Urine filtration membrane under a 4× objective, photographed by an automated digital microscope.
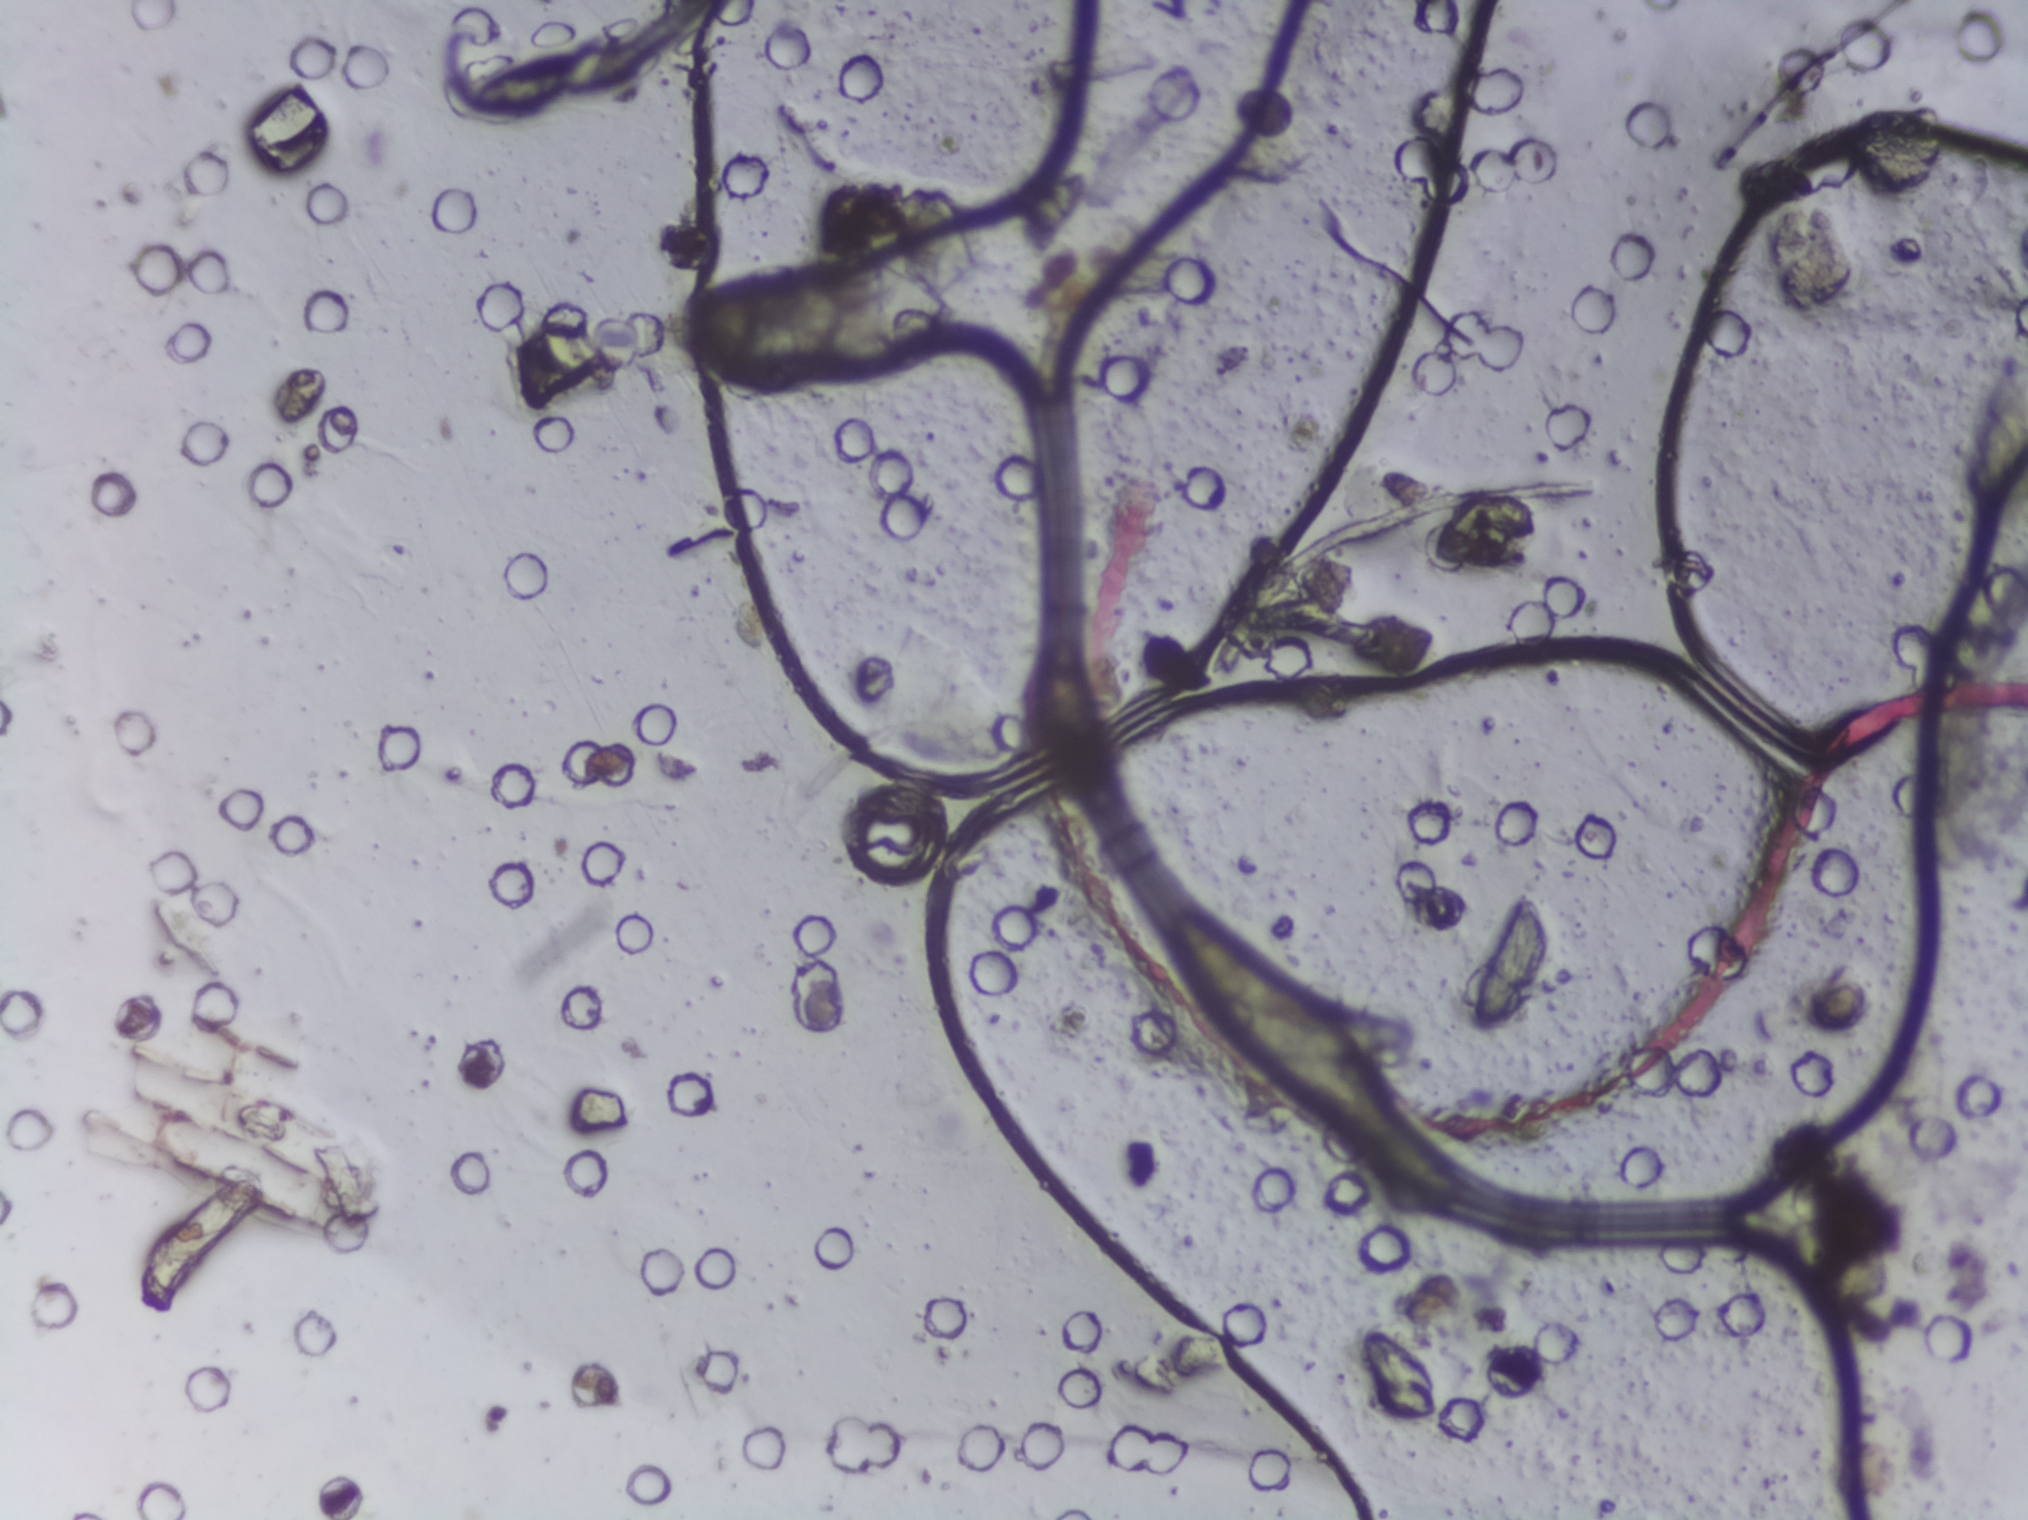
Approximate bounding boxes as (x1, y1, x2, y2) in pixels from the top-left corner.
Schistosoma eggs are outlined in one area of this image: (678, 255, 960, 374). Marked pixels, not the box around them: about 0.8% of the image. Eggs that touch can end up inside the same outlined area.